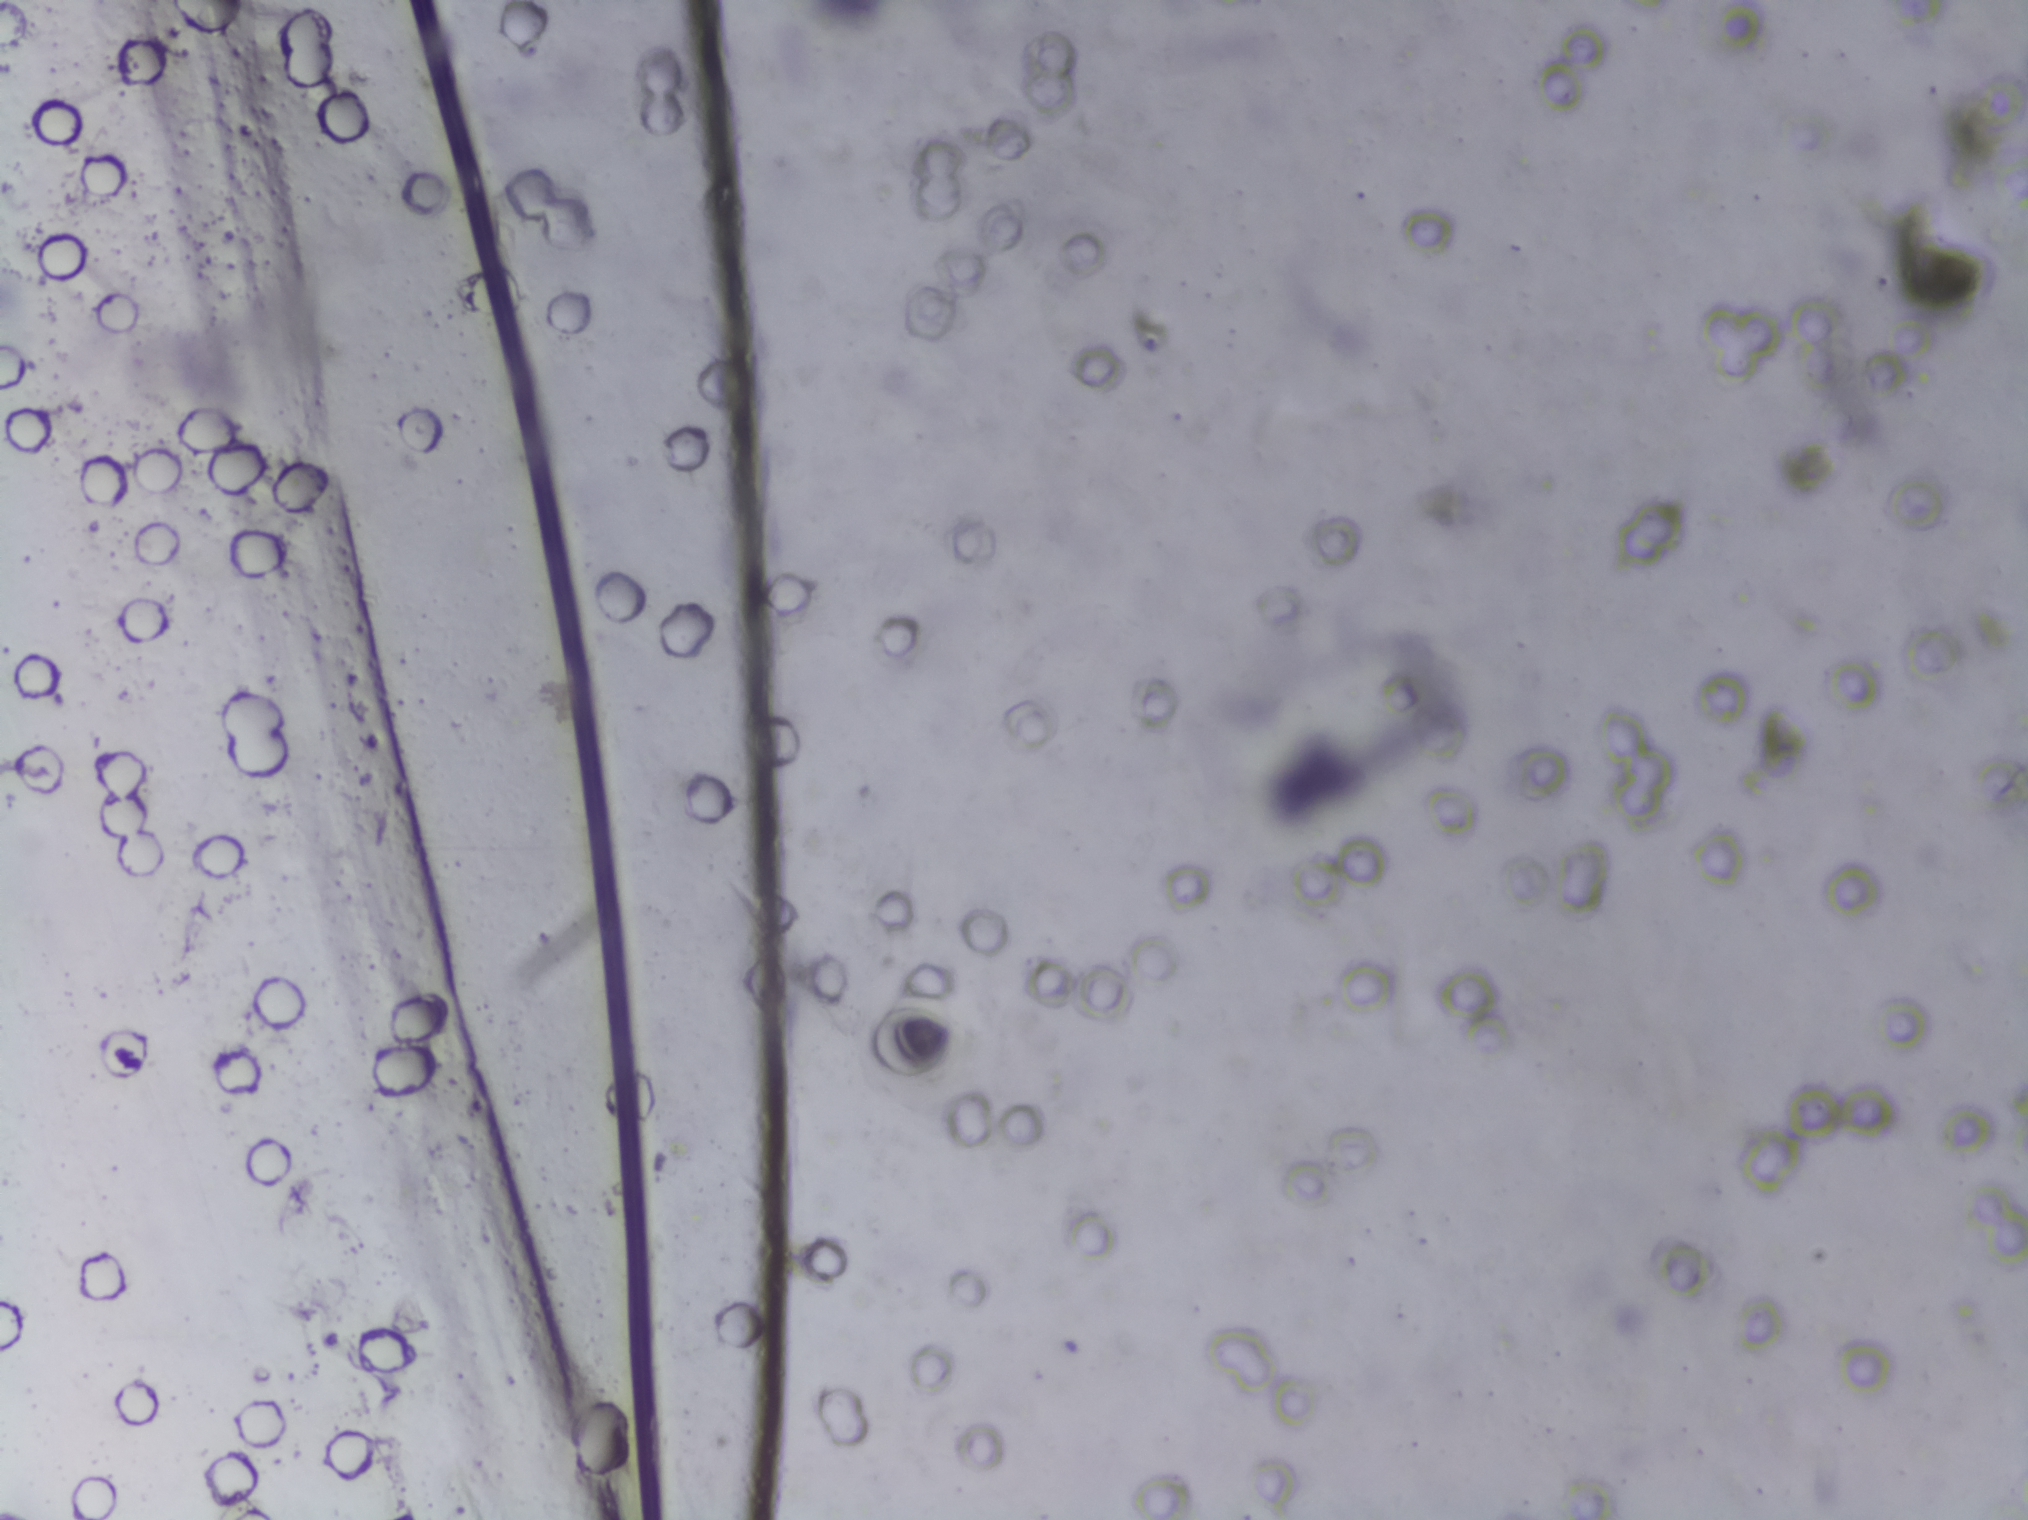
Urine filter membrane photographed through a 4× microscope objective. Field of view: about 1.5 mm wide and 1.1 mm high.
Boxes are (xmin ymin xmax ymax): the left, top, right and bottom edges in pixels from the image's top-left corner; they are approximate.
No Schistosoma egg is outlined in this image's expert annotation.